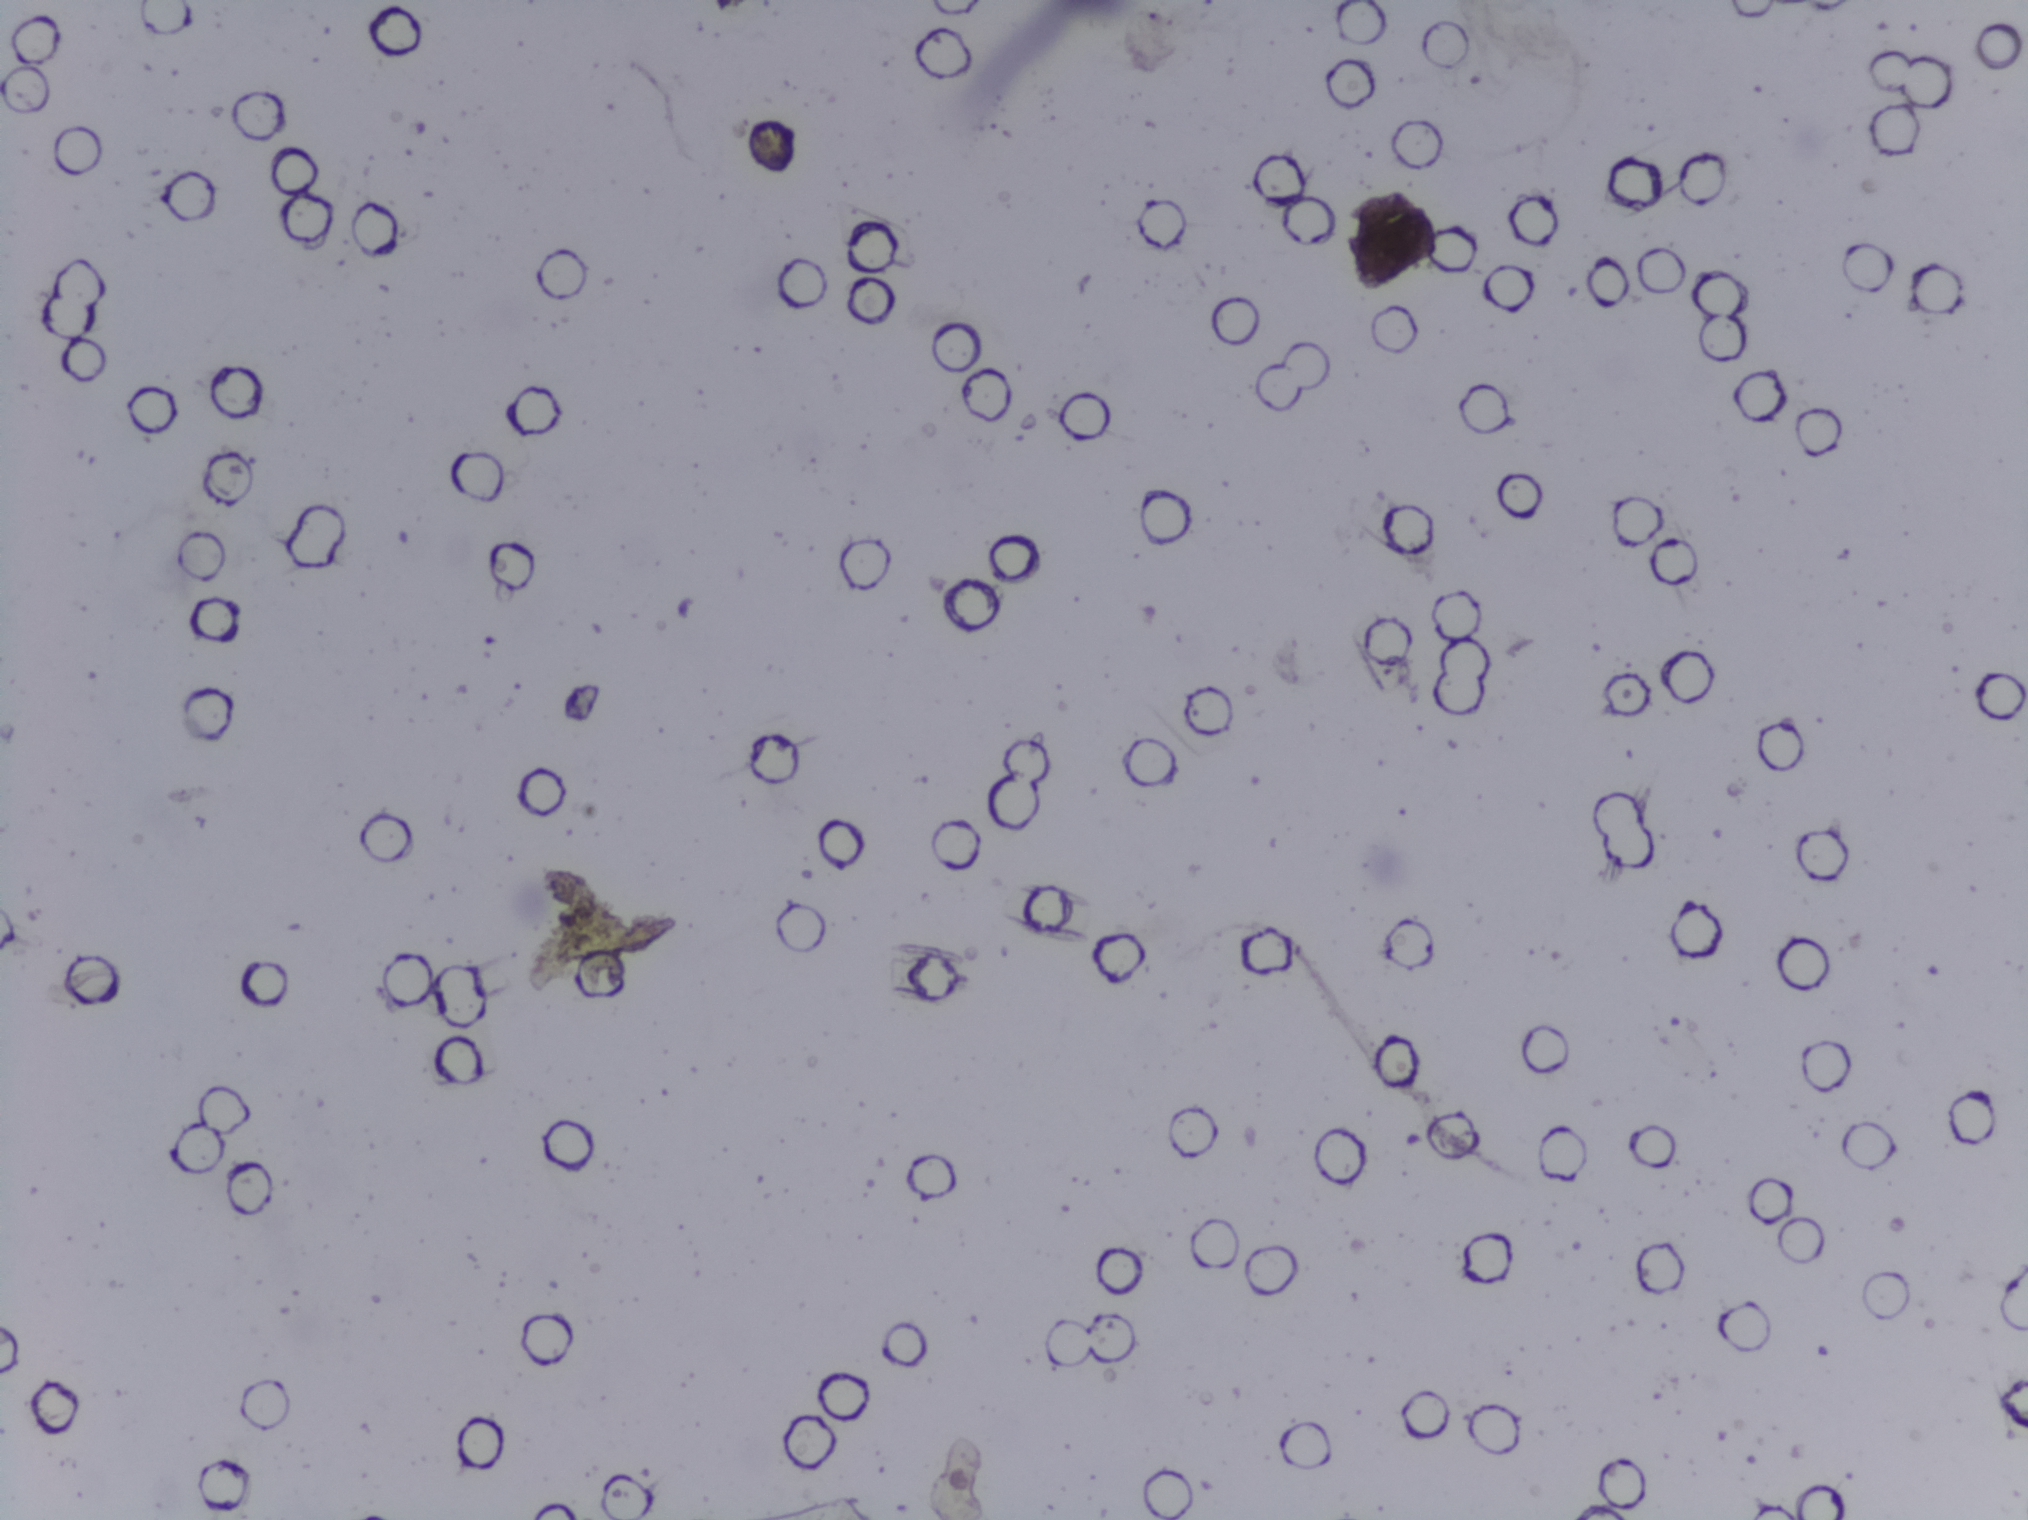
Photograph from an automated digital microscope: urine filter membrane, 4× objective.
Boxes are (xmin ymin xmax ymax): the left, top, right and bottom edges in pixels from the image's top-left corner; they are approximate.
The expert annotation outlines no Schistosoma egg in this image.